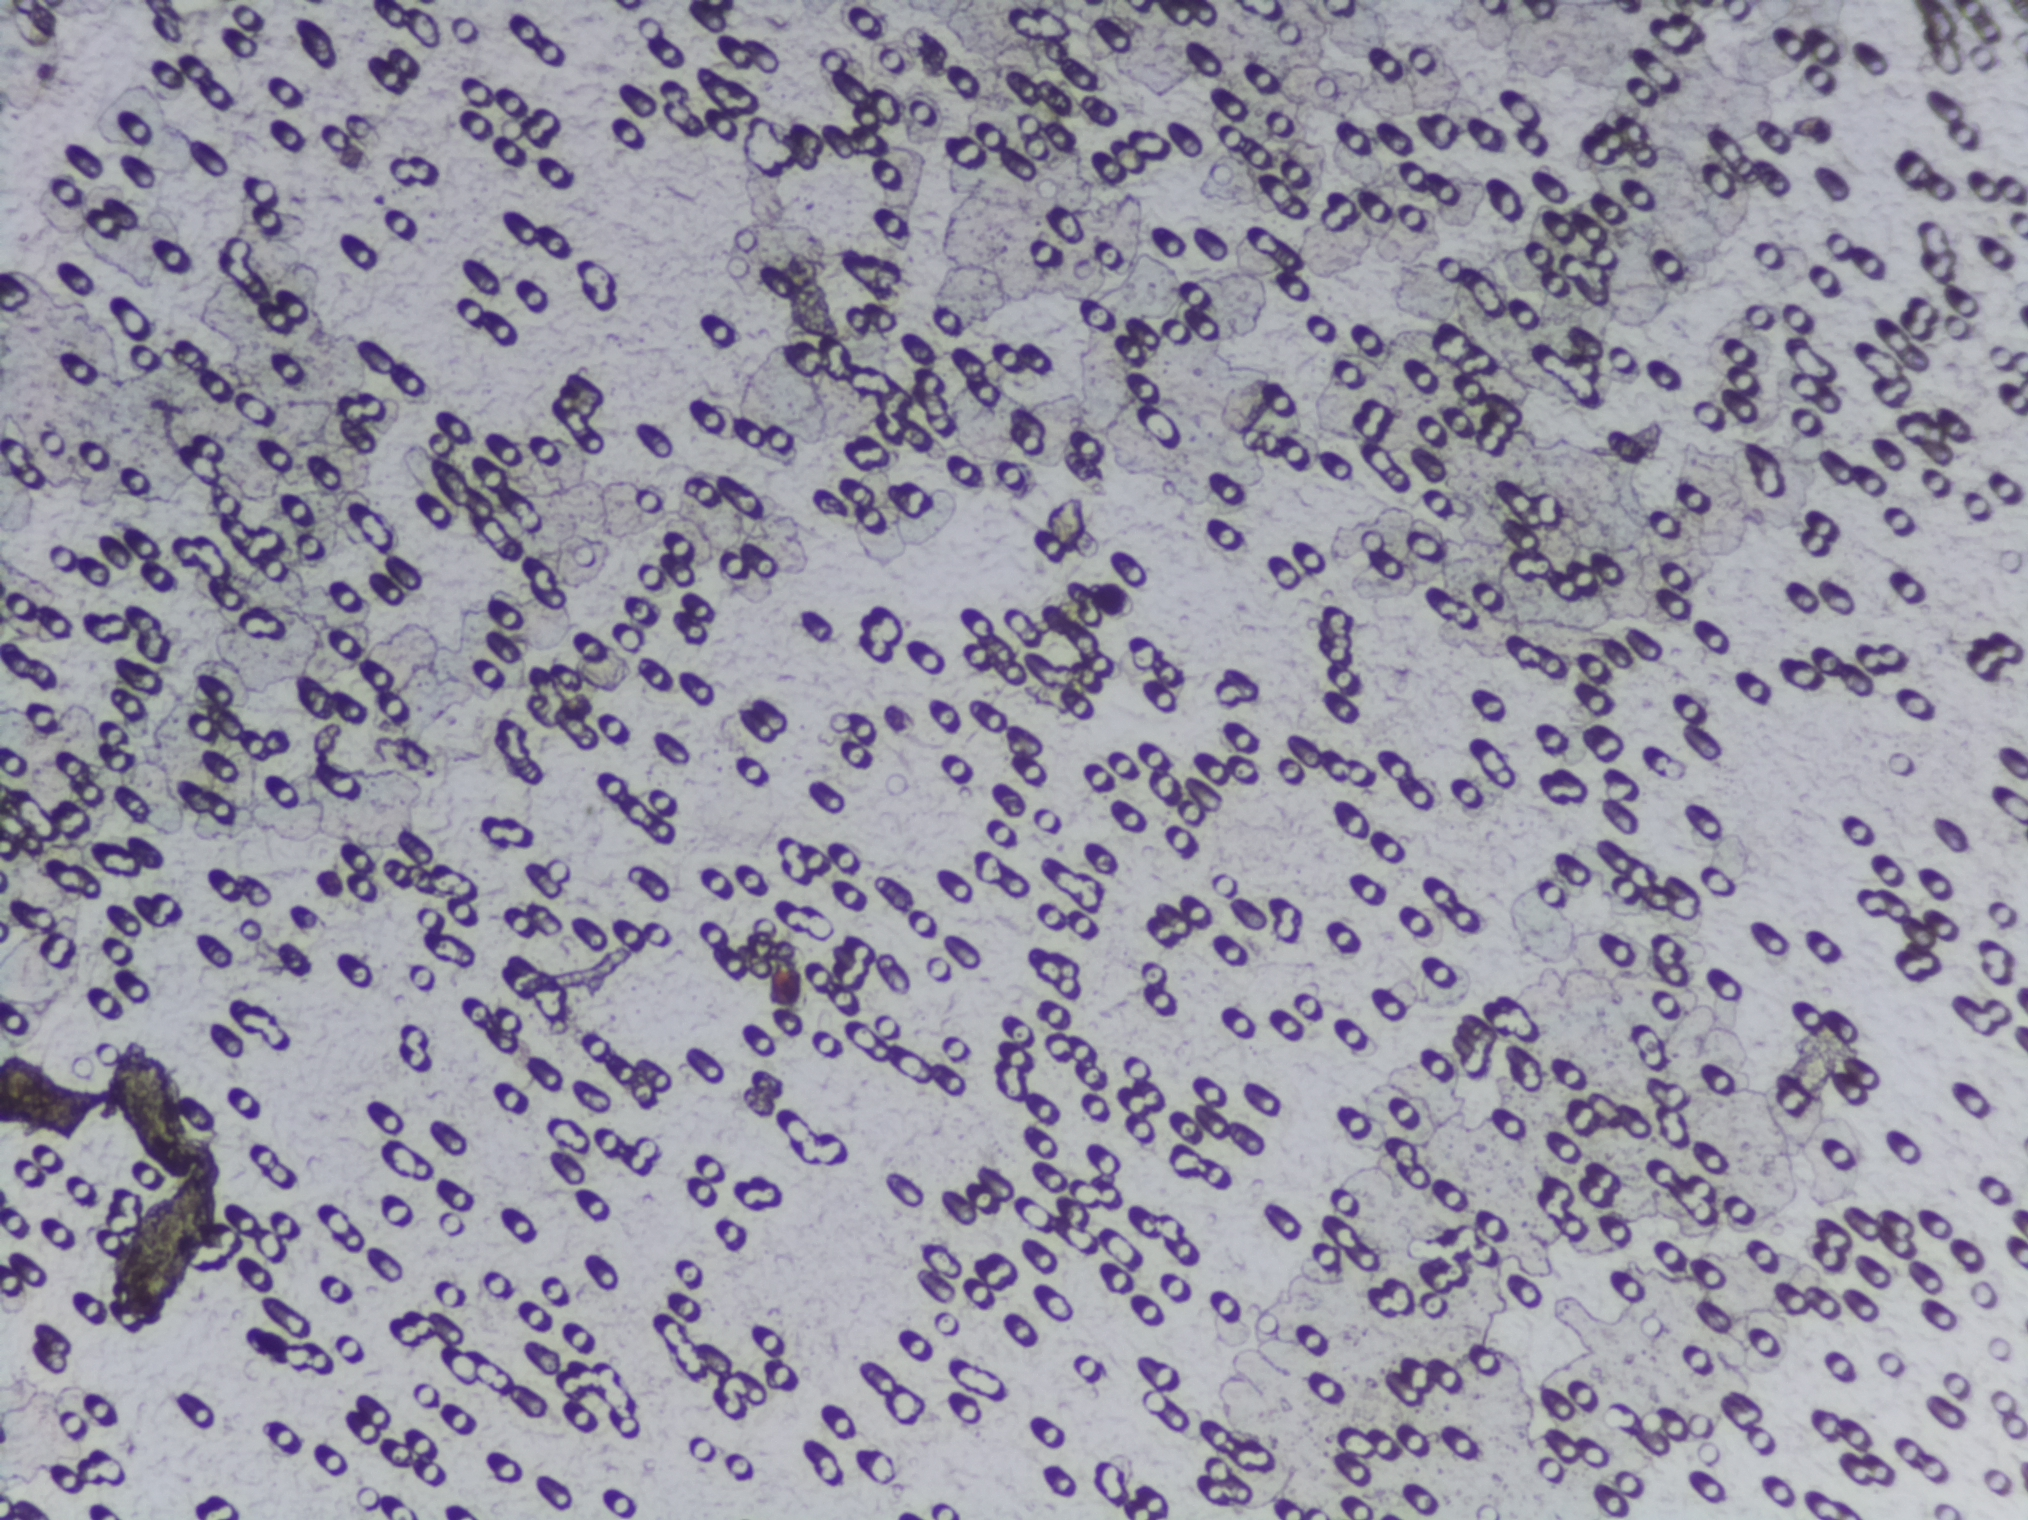
Urine filtration membrane under a 4× objective, photographed by an automated digital microscope.
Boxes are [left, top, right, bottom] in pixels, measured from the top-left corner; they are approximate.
The expert annotation outlines no Schistosoma egg in this image.